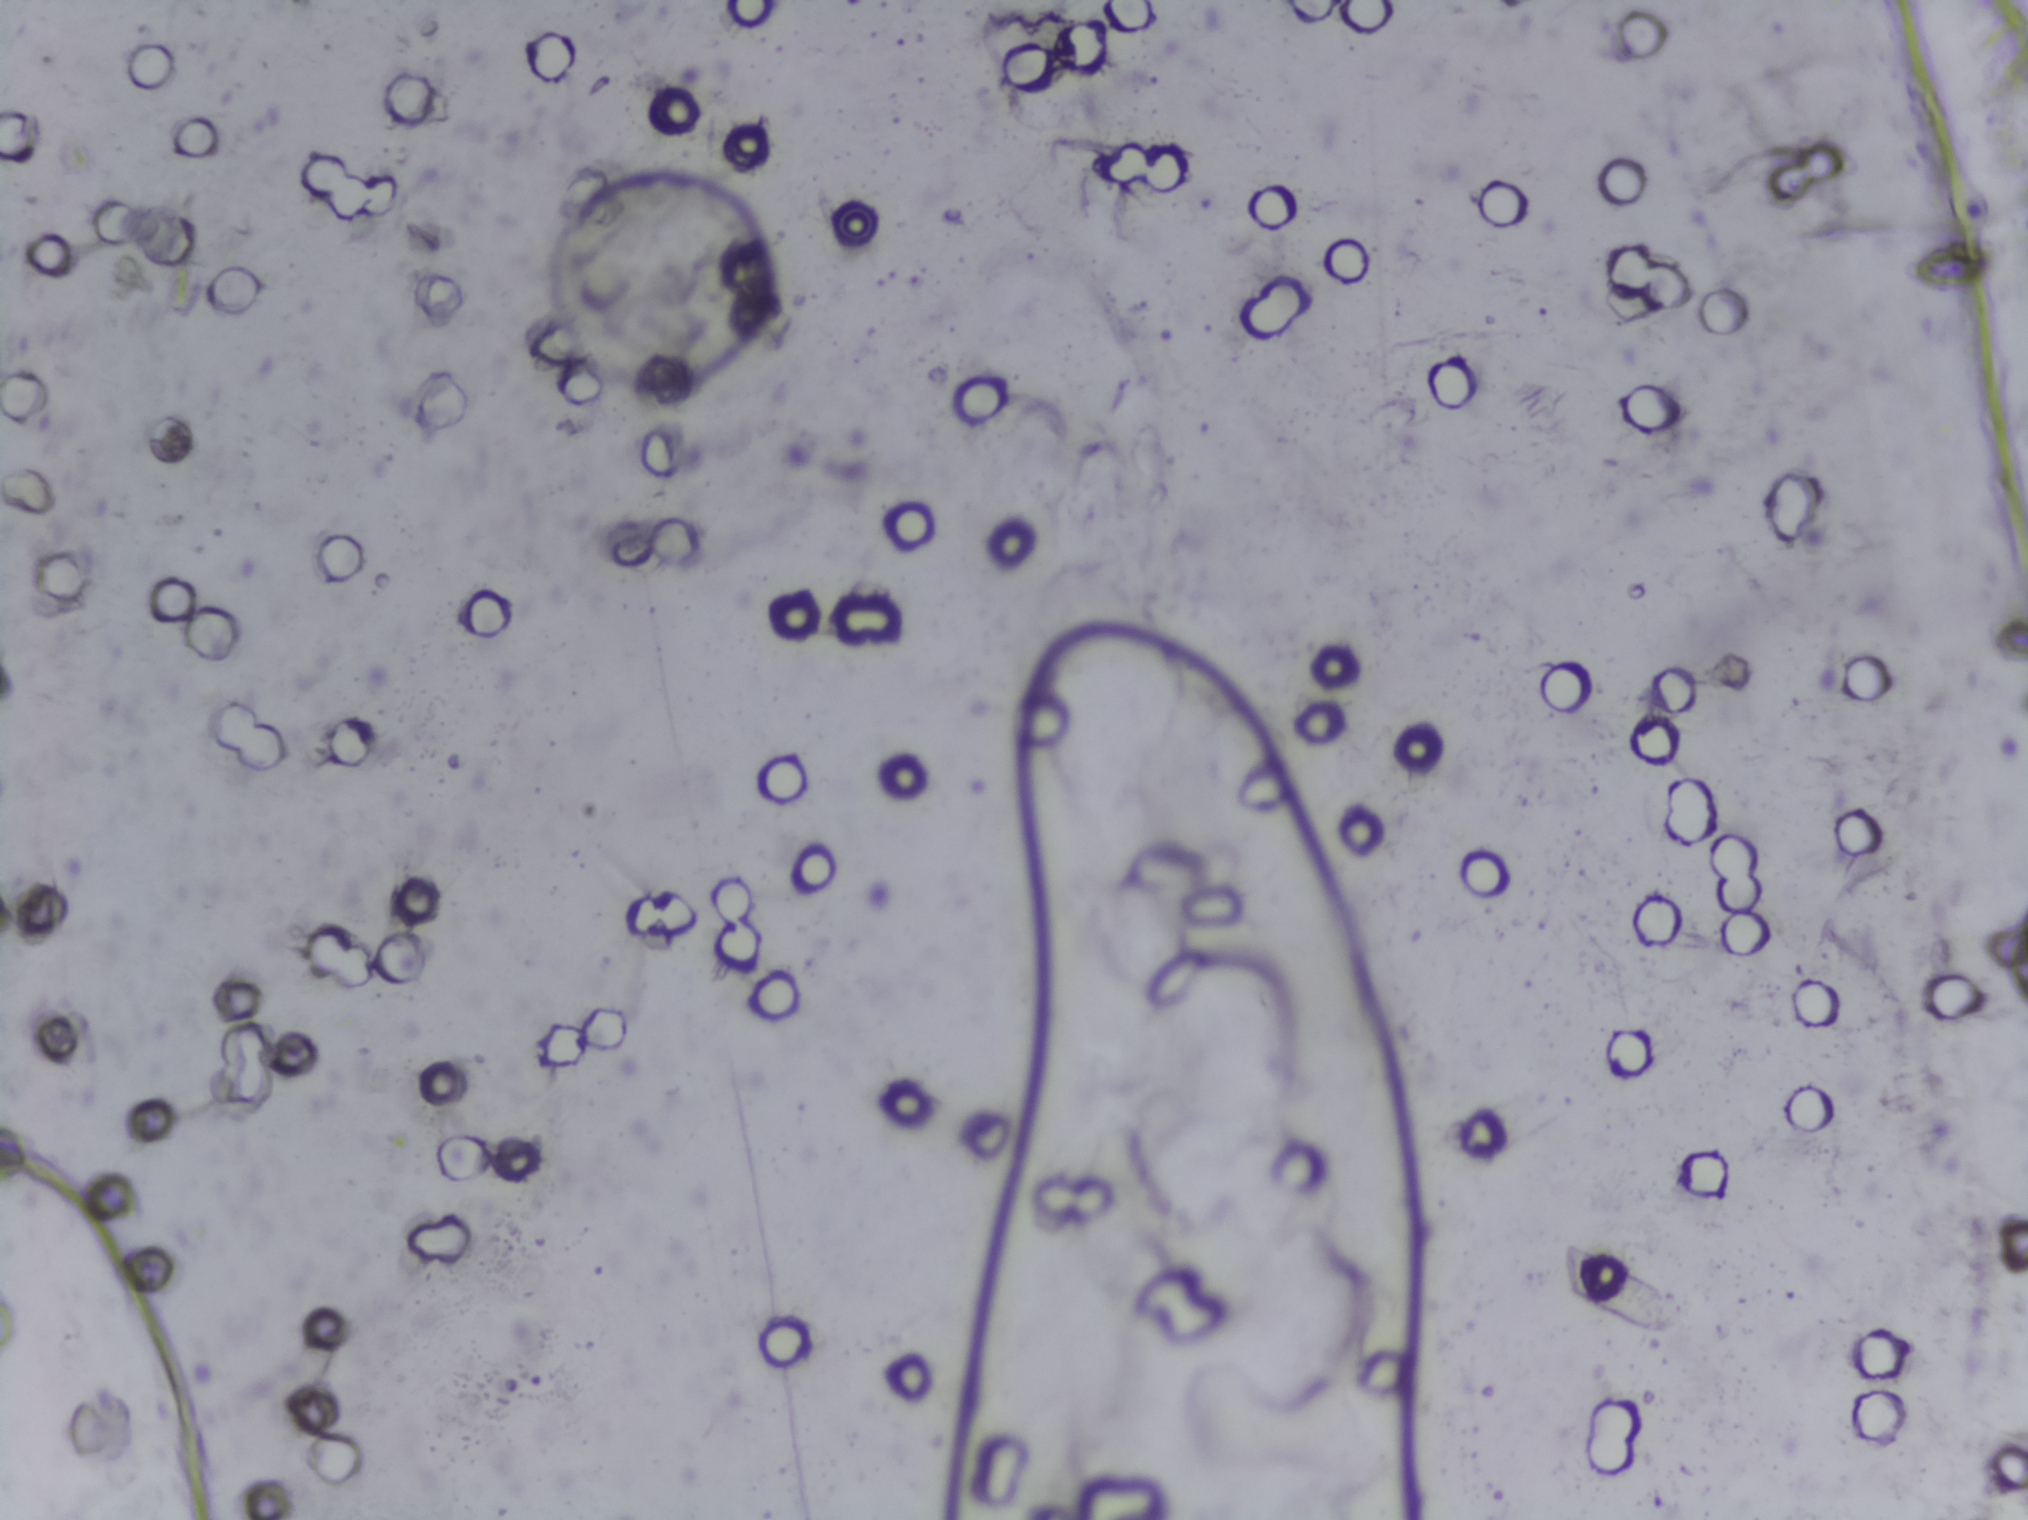
Urine filter membrane photographed through a 4× microscope objective.
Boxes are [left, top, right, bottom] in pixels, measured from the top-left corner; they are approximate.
No Schistosoma egg is outlined in this image's expert annotation.